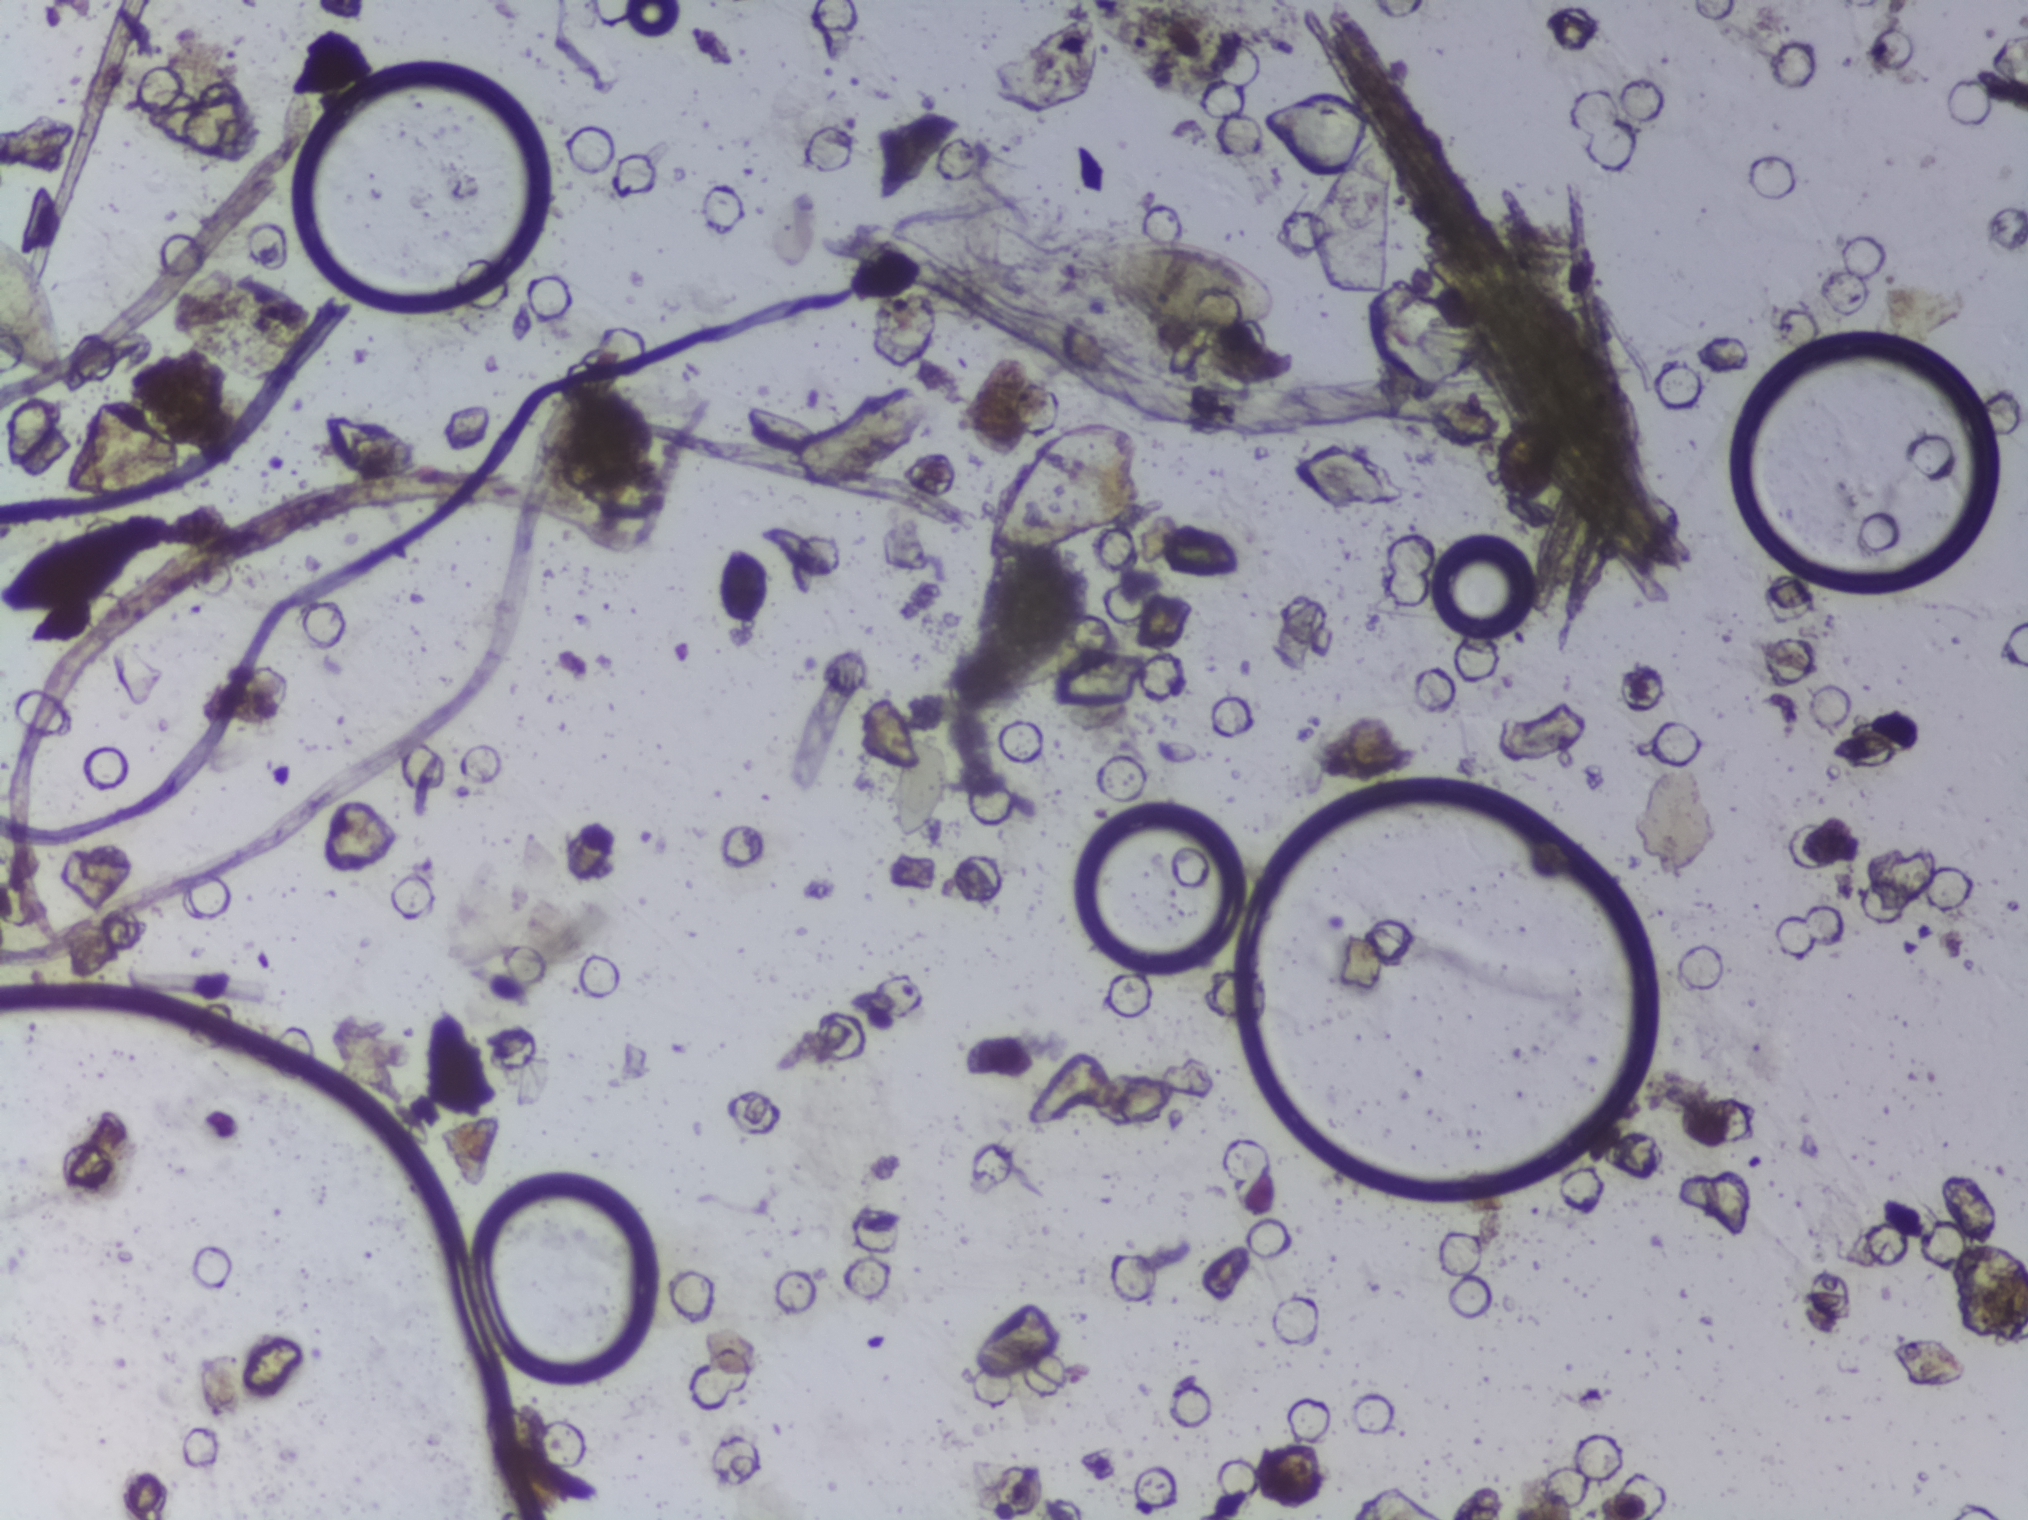
Urine filter membrane photographed through a 4× microscope objective.
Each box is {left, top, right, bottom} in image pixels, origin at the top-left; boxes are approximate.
The expert annotation outlines Schistosoma eggs at {0, 232, 64, 380} (reaching the left edge of the frame) and {1082, 236, 1277, 335} (left to right). A single outlined area may contain several eggs.